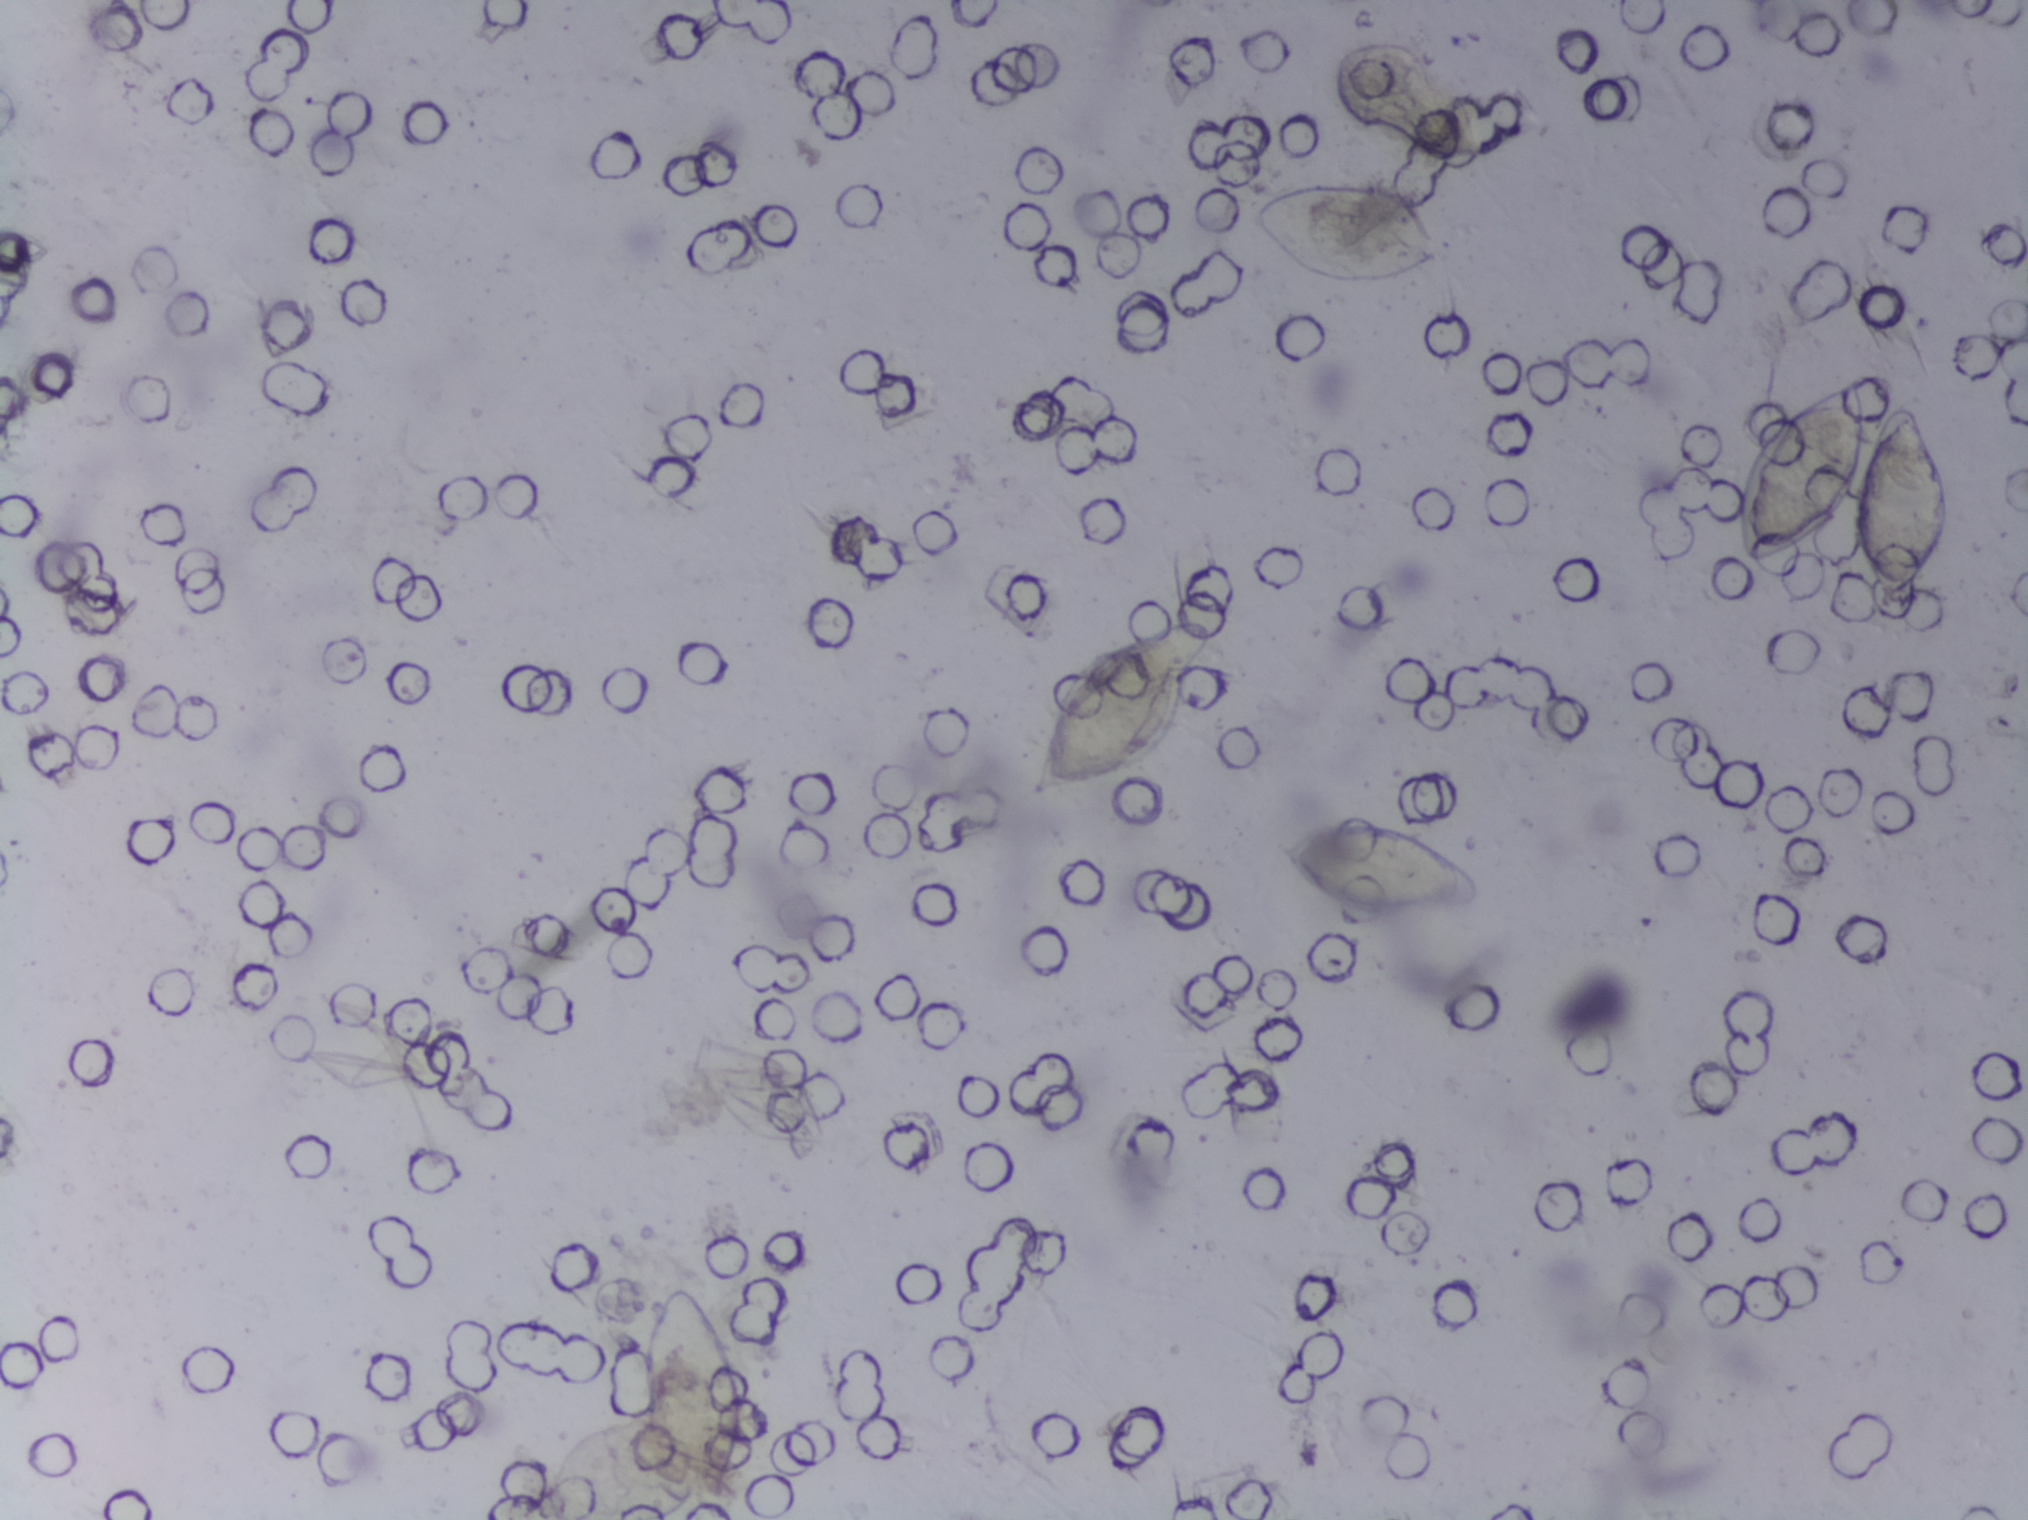
Photomicrograph of a urine filtration membrane, 4× objective.
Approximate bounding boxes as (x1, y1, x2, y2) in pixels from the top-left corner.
Areas outlined as Schistosoma eggs: (528, 1283, 746, 1519) (reaching the bottom edge of the frame); (1029, 615, 1212, 800); (1249, 180, 1447, 289); (1272, 818, 1484, 922); (1732, 379, 1950, 615). About 3.6% of the image's pixels are marked (the marked pixels themselves, not the boxes around them). An outlined area can hold more than one egg. Any one outlined egg may, rarely, be S. mansoni rather than S. haematobium.